Photomicrograph of a urine filtration membrane, 4× objective. The field of view is about 1.5 mm × 1.1 mm.
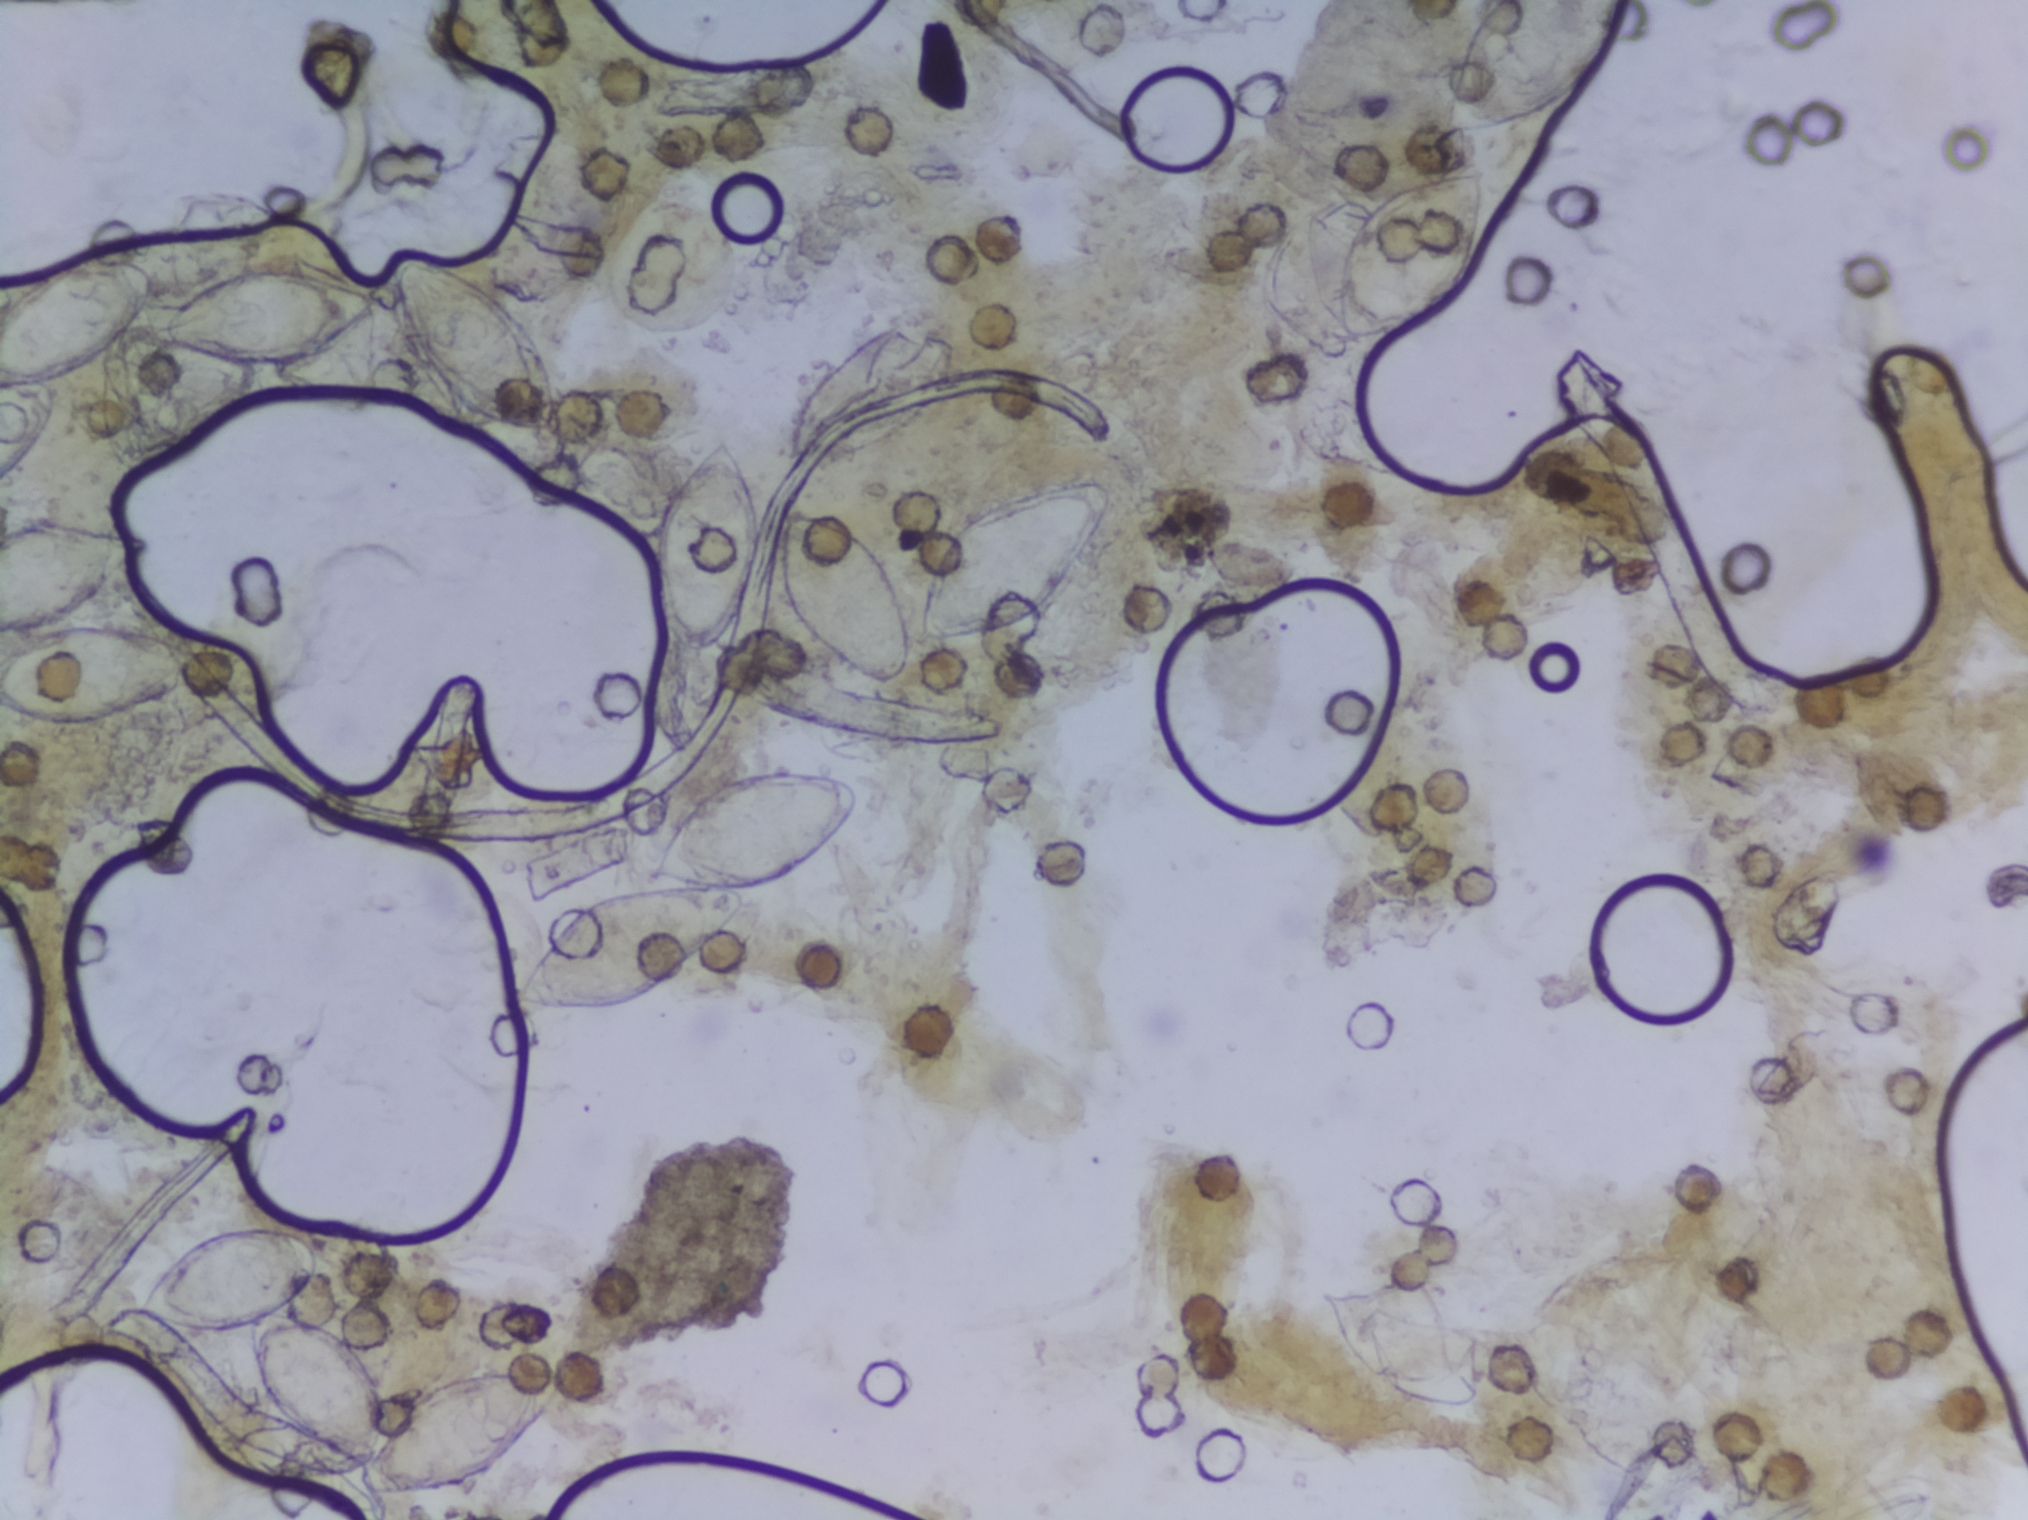
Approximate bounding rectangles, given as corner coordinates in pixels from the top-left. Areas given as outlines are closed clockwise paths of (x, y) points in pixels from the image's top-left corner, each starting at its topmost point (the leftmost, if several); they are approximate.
Schistosoma eggs are outlined in 13 areas of this image, listed from left to right: box (x1=0, y1=257, x2=156, y2=489) (reaching the left edge of the frame); box (x1=0, y1=518, x2=206, y2=731) (reaching the left edge of the frame); outline (267, 1224), (286, 1226), (315, 1247), (319, 1280), (307, 1301), (290, 1312), (332, 1326), (363, 1352), (378, 1377), (389, 1428), (418, 1393), (469, 1374), (558, 1366), (563, 1378), (554, 1403), (515, 1453), (481, 1481), (396, 1496), (362, 1494), (354, 1463), (298, 1438), (268, 1413), (251, 1369), (249, 1332), (180, 1332), (132, 1317), (136, 1295), (188, 1239), (229, 1225); box (x1=158, y1=266, x2=376, y2=366); box (x1=385, y1=255, x2=561, y2=437); outline (758, 768), (829, 770), (859, 791), (858, 814), (826, 857), (795, 880), (744, 892), (744, 914), (717, 946), (640, 1007), (530, 1014), (512, 1006), (510, 988), (534, 950), (579, 913), (590, 894), (642, 884), (652, 850), (694, 791); box (x1=652, y1=431, x2=766, y2=652); box (x1=771, y1=505, x2=913, y2=691); box (x1=785, y1=324, x2=954, y2=467); box (x1=913, y1=473, x2=1114, y2=652); box (x1=1318, y1=1281, x2=1488, y2=1413); box (x1=1325, y1=160, x2=1484, y2=355); box (x1=1416, y1=0, x2=1620, y2=149) (reaching the top edge of the frame). An outlined area can hold more than one egg.